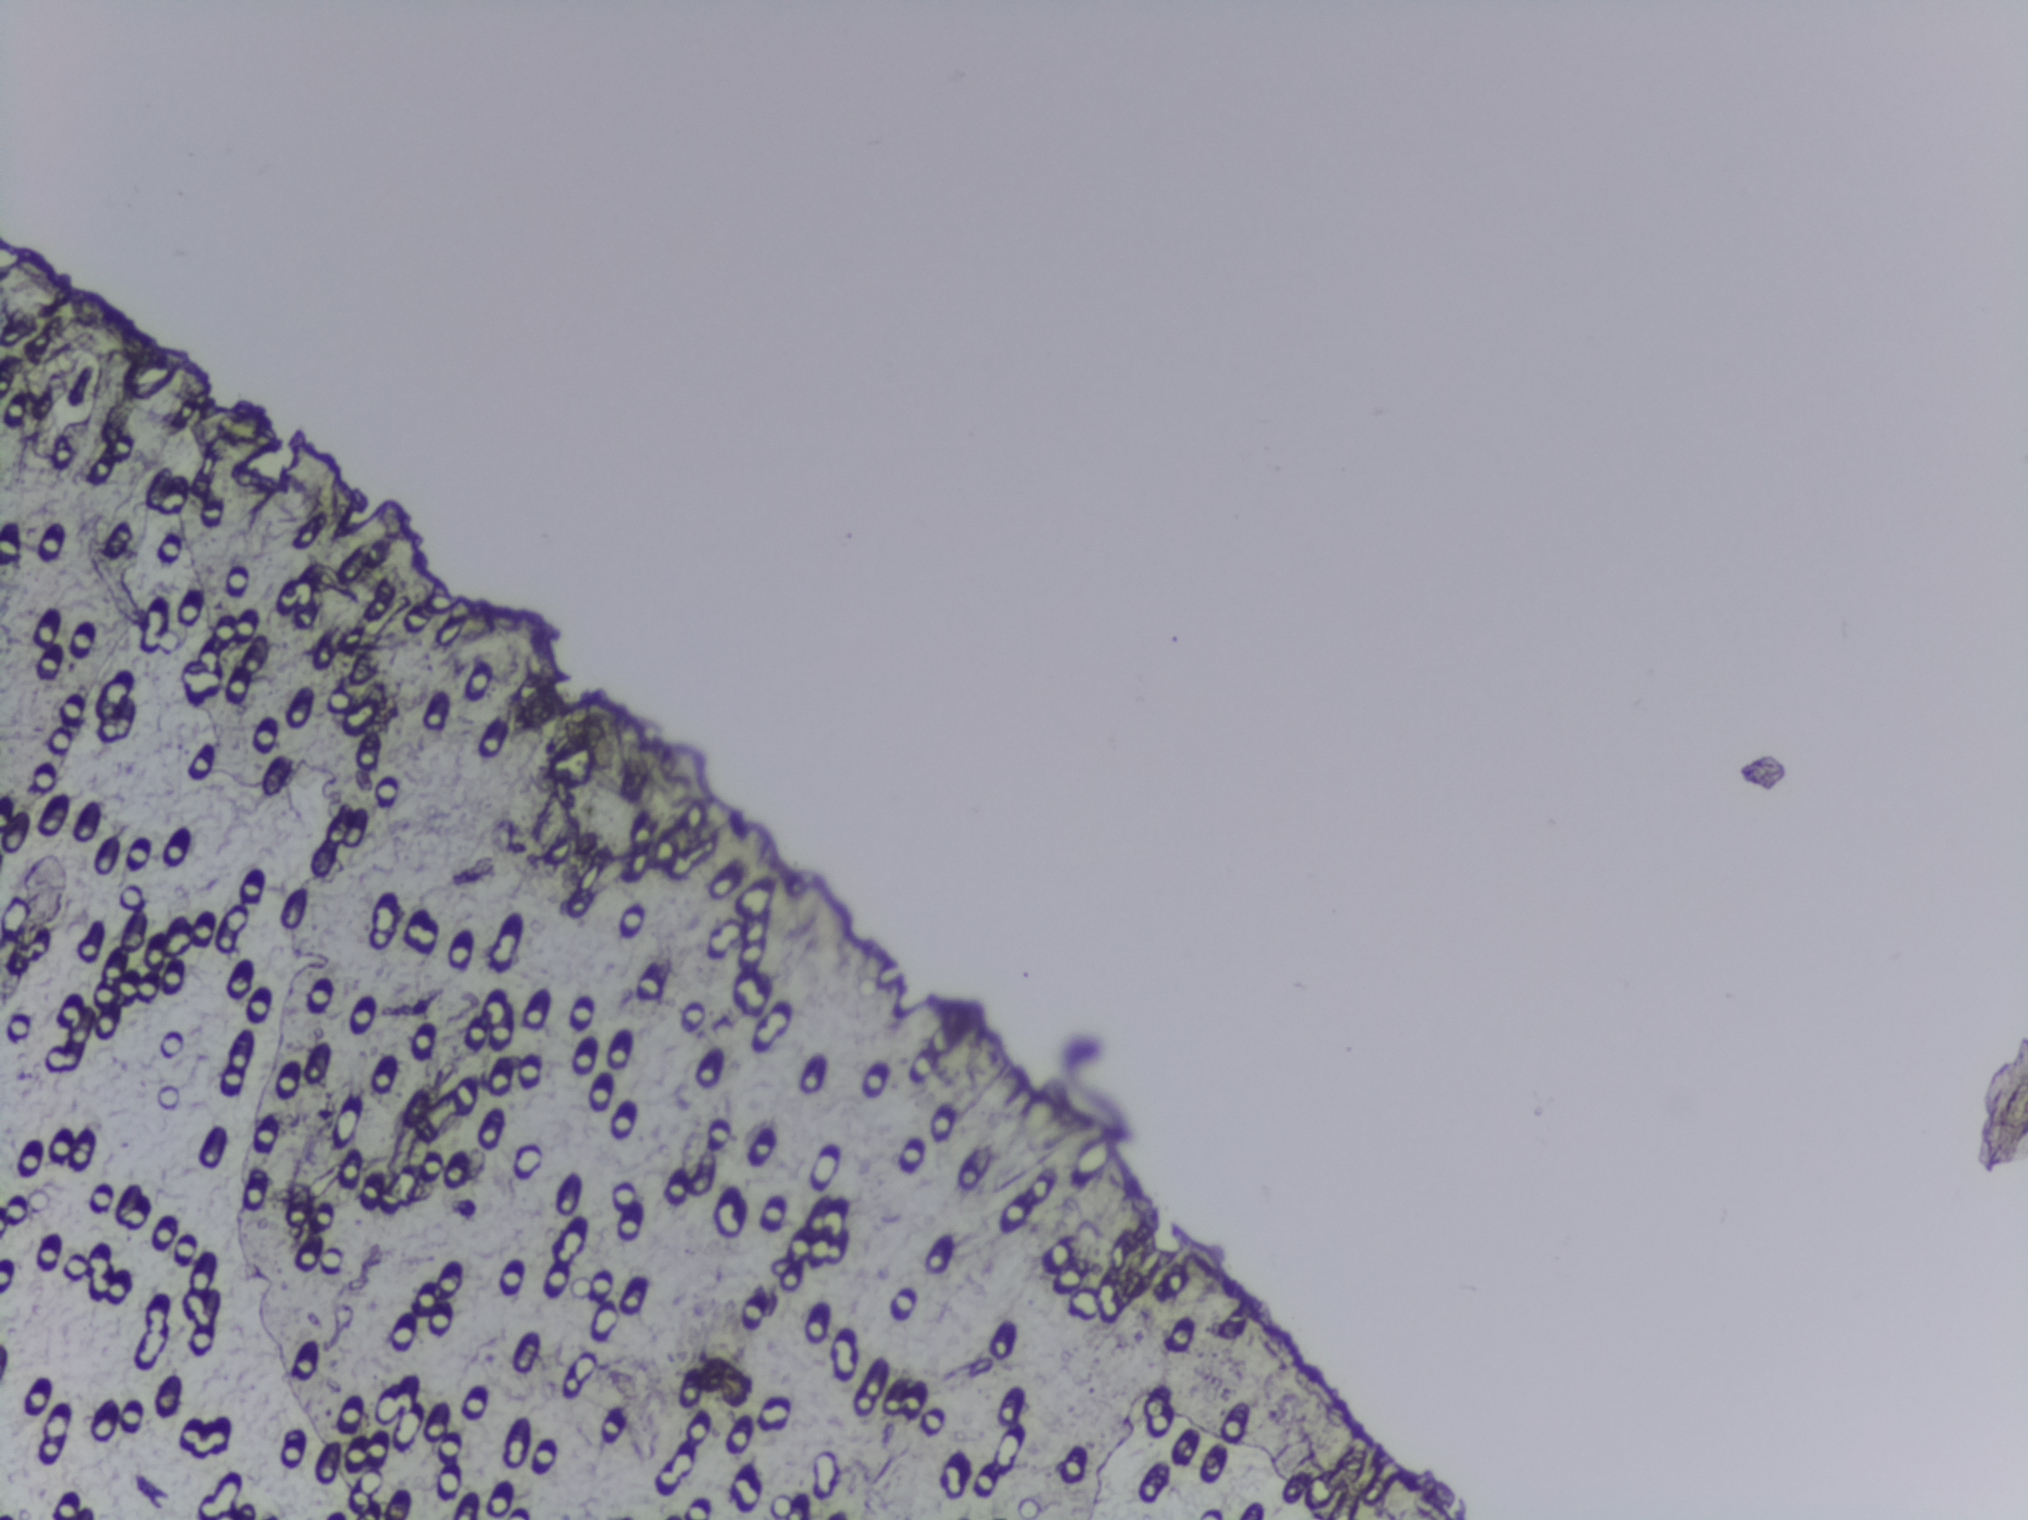
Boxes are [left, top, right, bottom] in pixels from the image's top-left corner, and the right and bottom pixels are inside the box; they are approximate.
The expert annotation marks no Schistosoma egg in this field of view.
Urine filter membrane photographed through a 4× microscope objective.